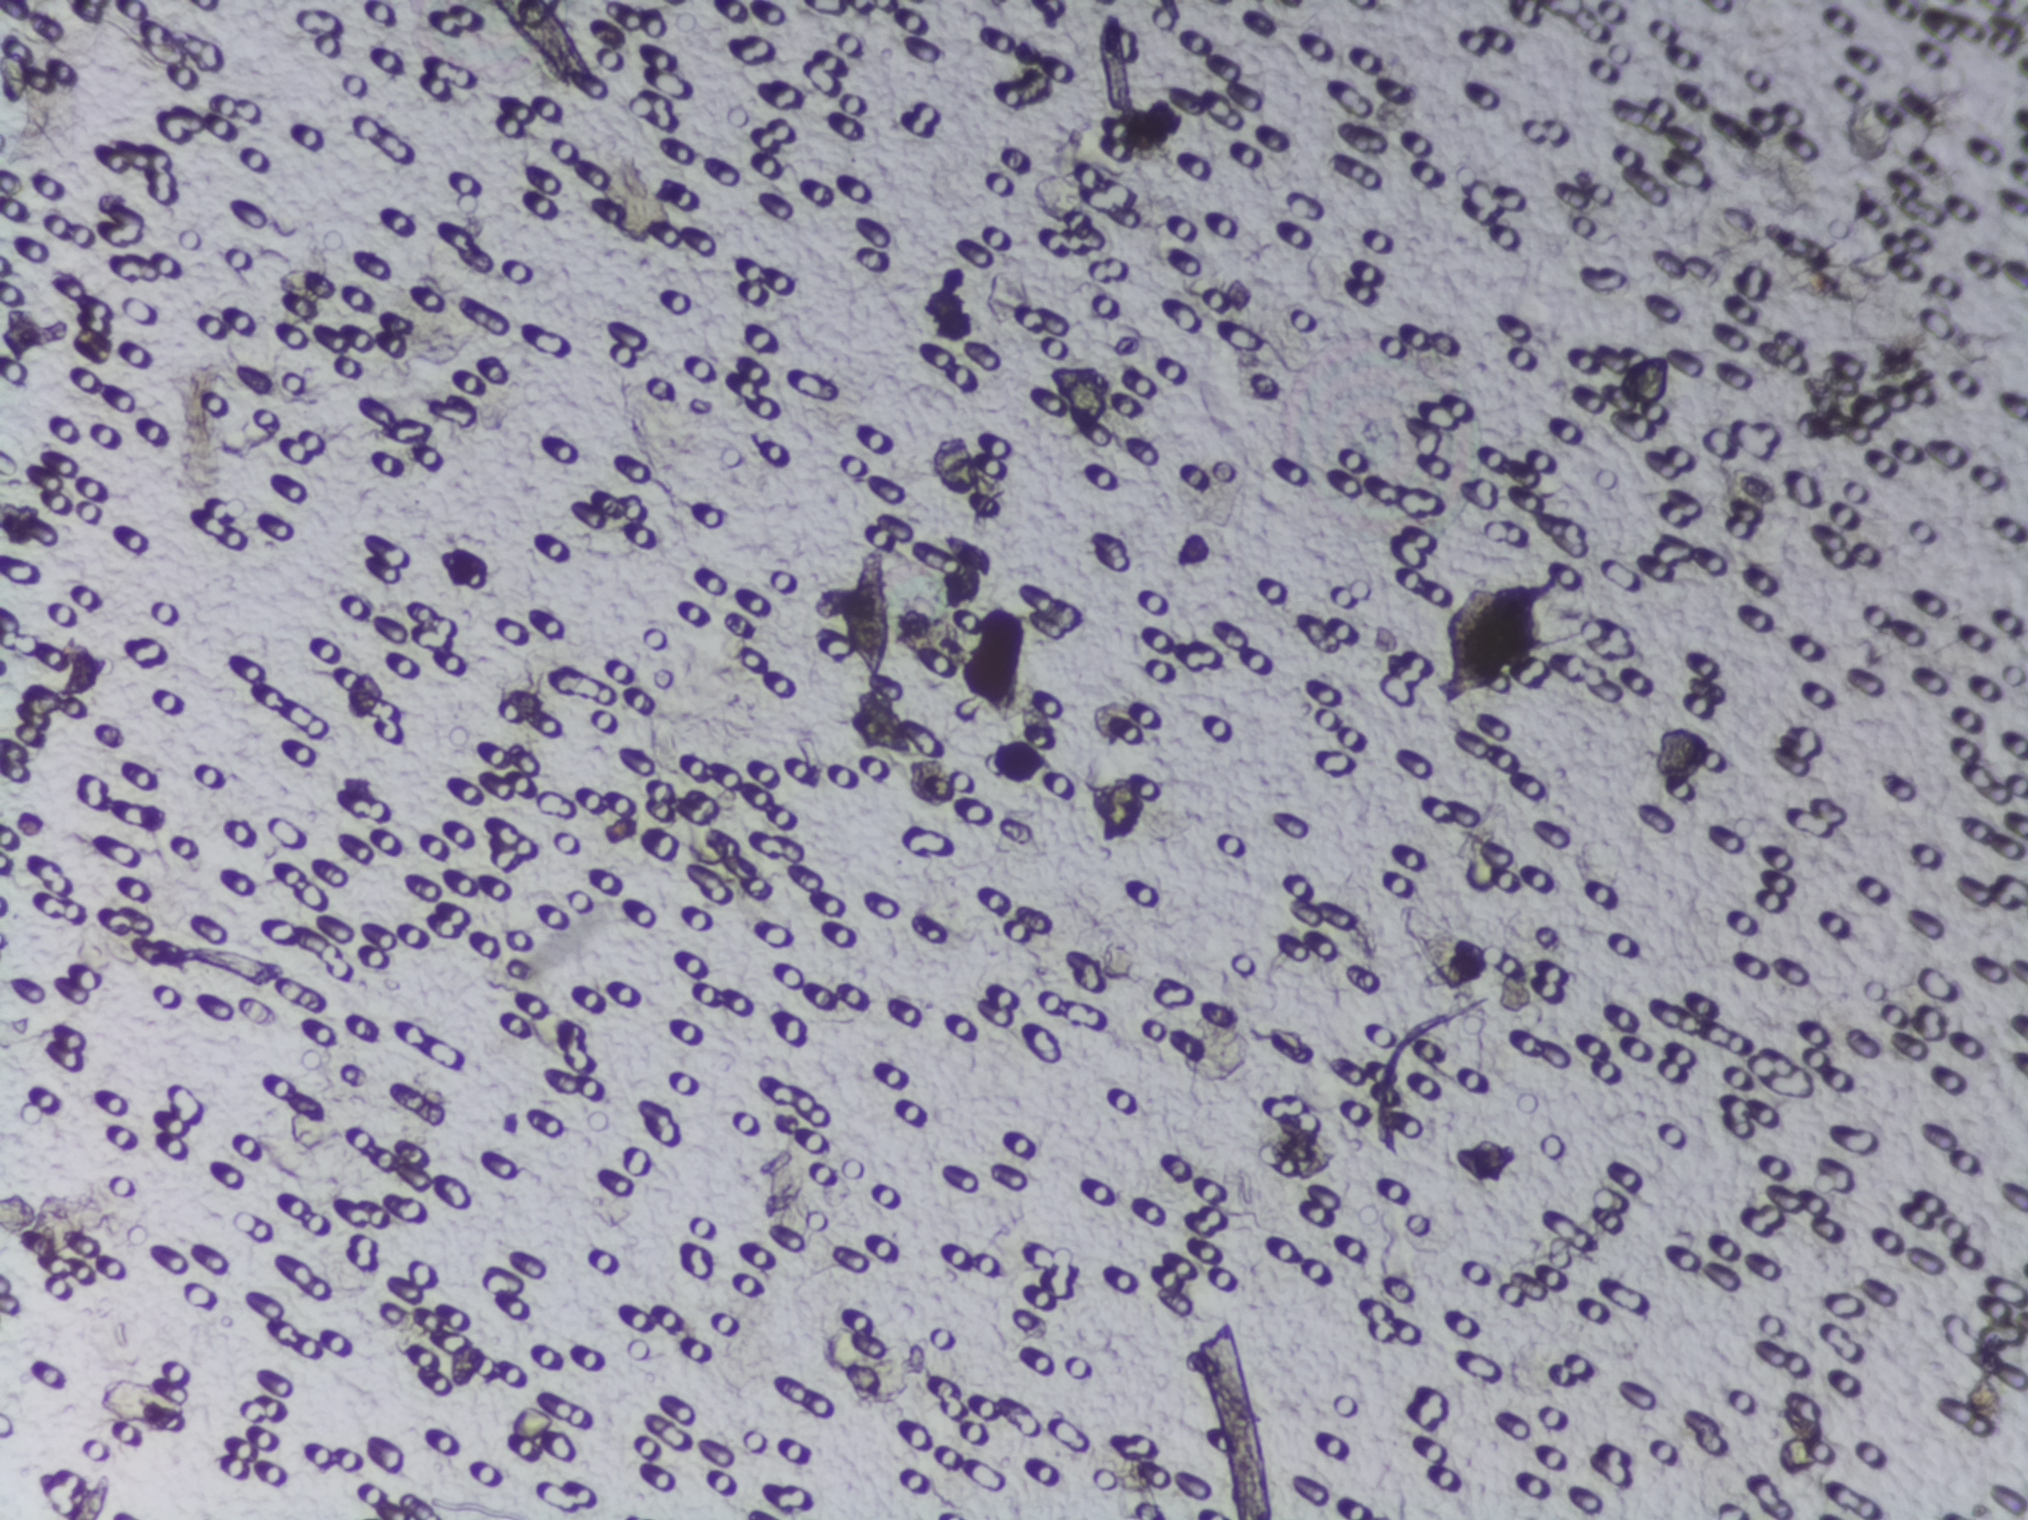
One field of view of a urine filter membrane, 4× objective, 2028 × 1520 pixels.
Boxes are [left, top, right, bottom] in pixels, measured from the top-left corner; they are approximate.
Schistosoma egg areas, outlined: [833, 581, 890, 675]; [1618, 356, 1669, 406]. A single outlined area may contain several eggs. Any one outlined egg may, rarely, be S. mansoni rather than S. haematobium.